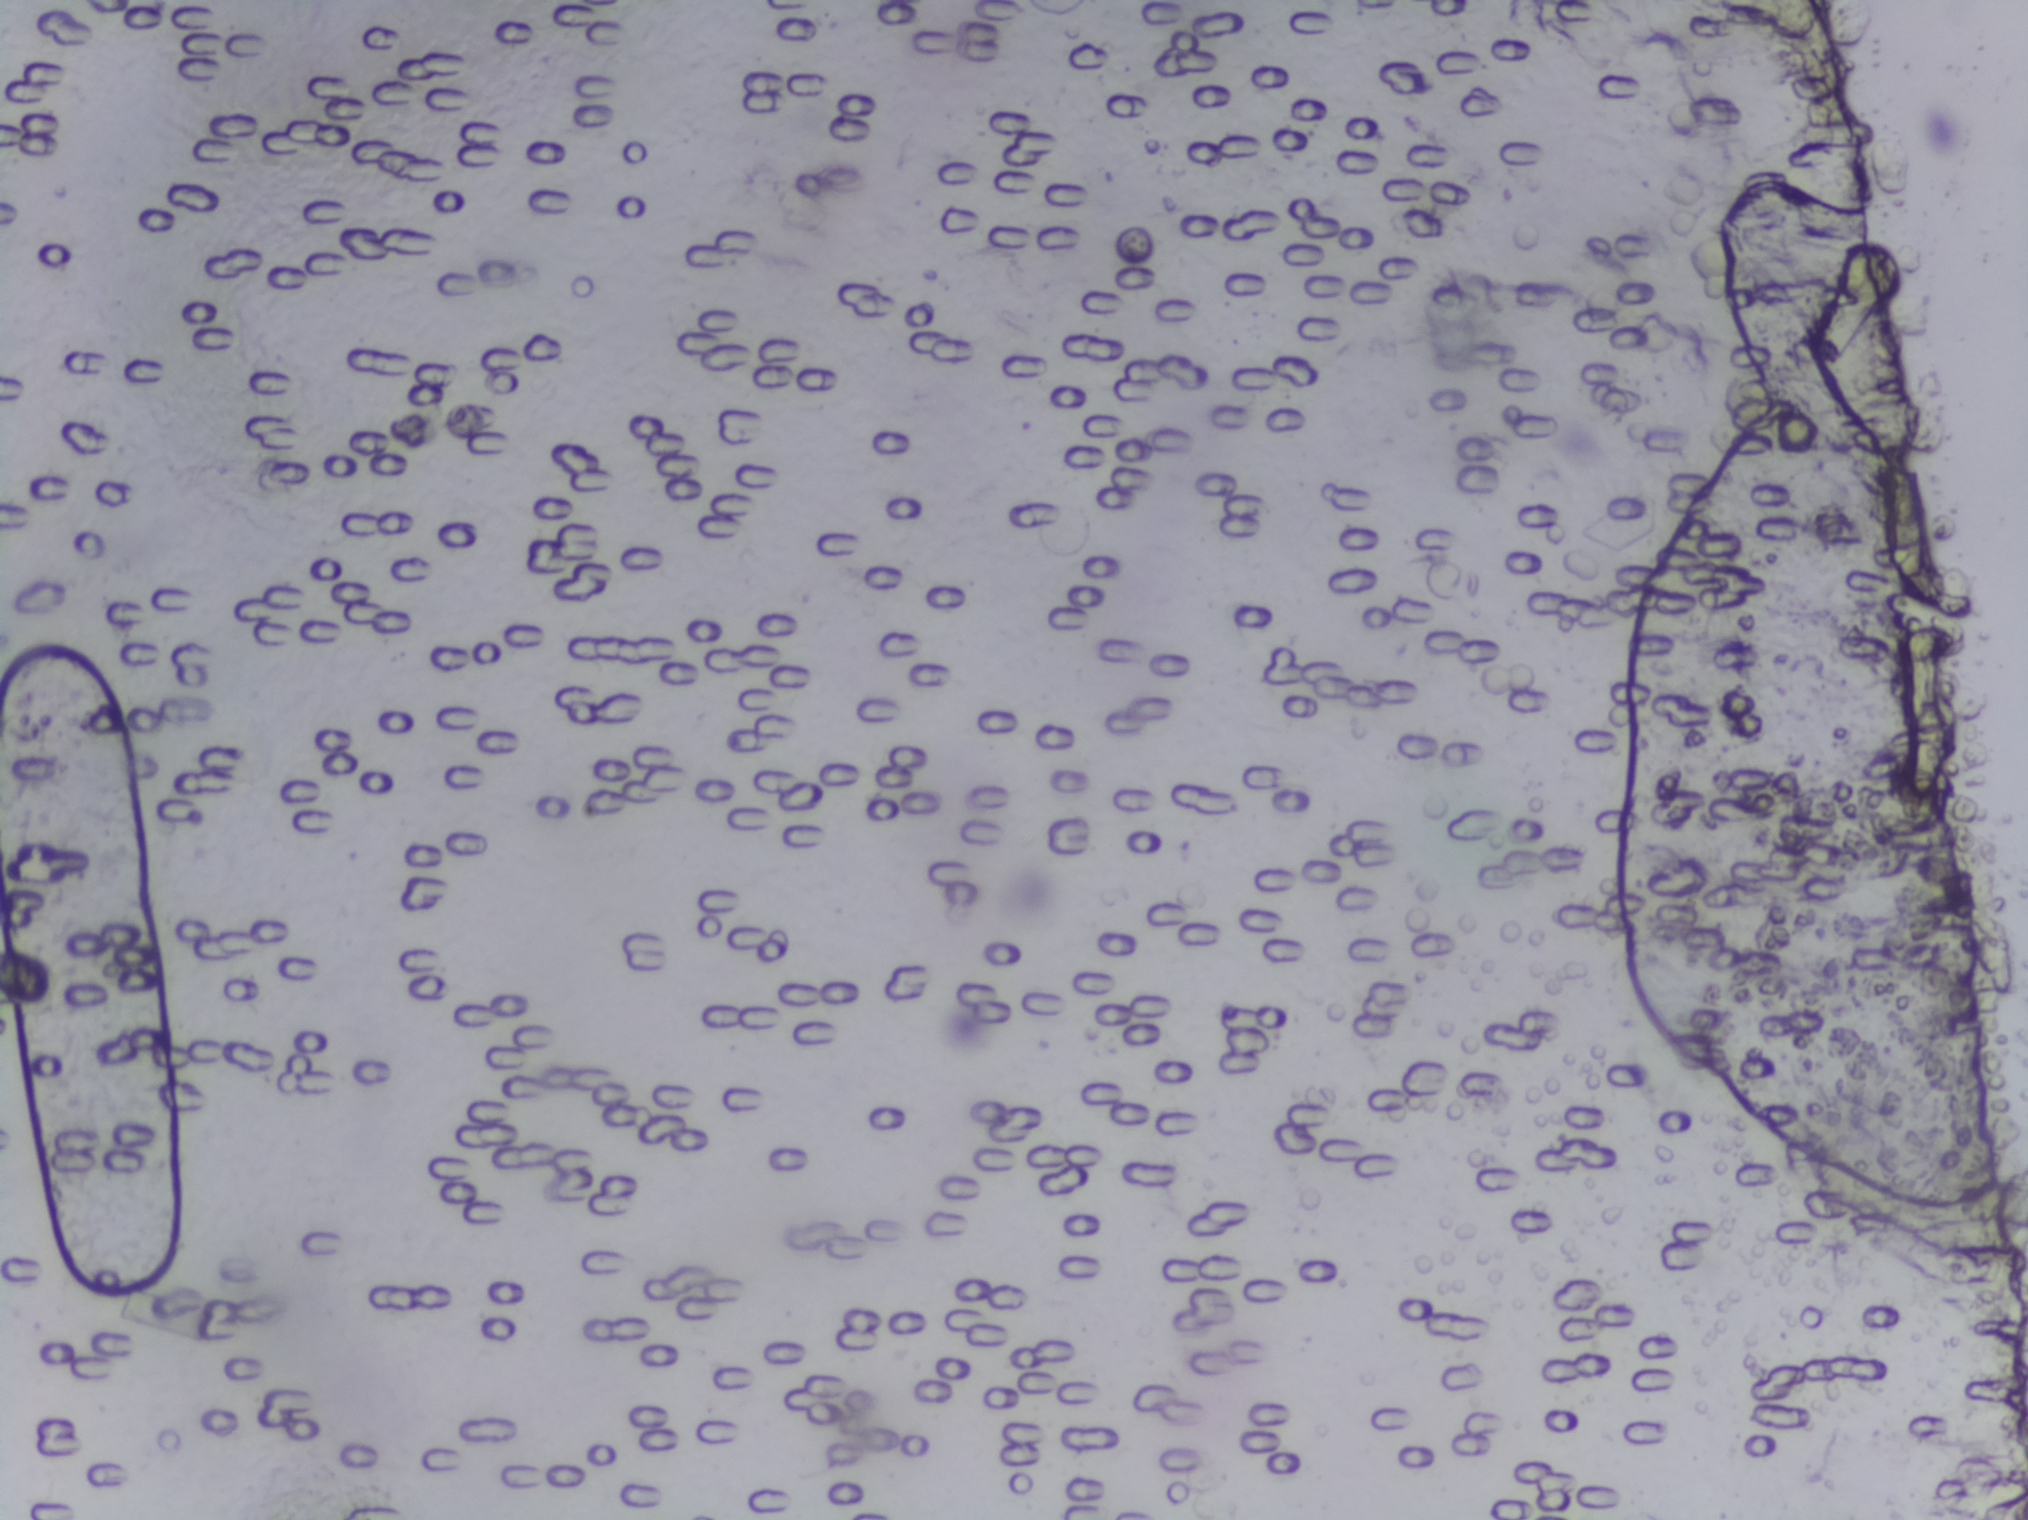
Photomicrograph of a urine filtration membrane, 4× objective. Field of view: about 1.5 mm wide and 1.1 mm high.
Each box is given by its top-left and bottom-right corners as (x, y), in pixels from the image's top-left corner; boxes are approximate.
The expert annotation marks no Schistosoma egg in this field of view.